One field of view of a urine filter membrane, 4× objective, 2028 × 1520 pixels.
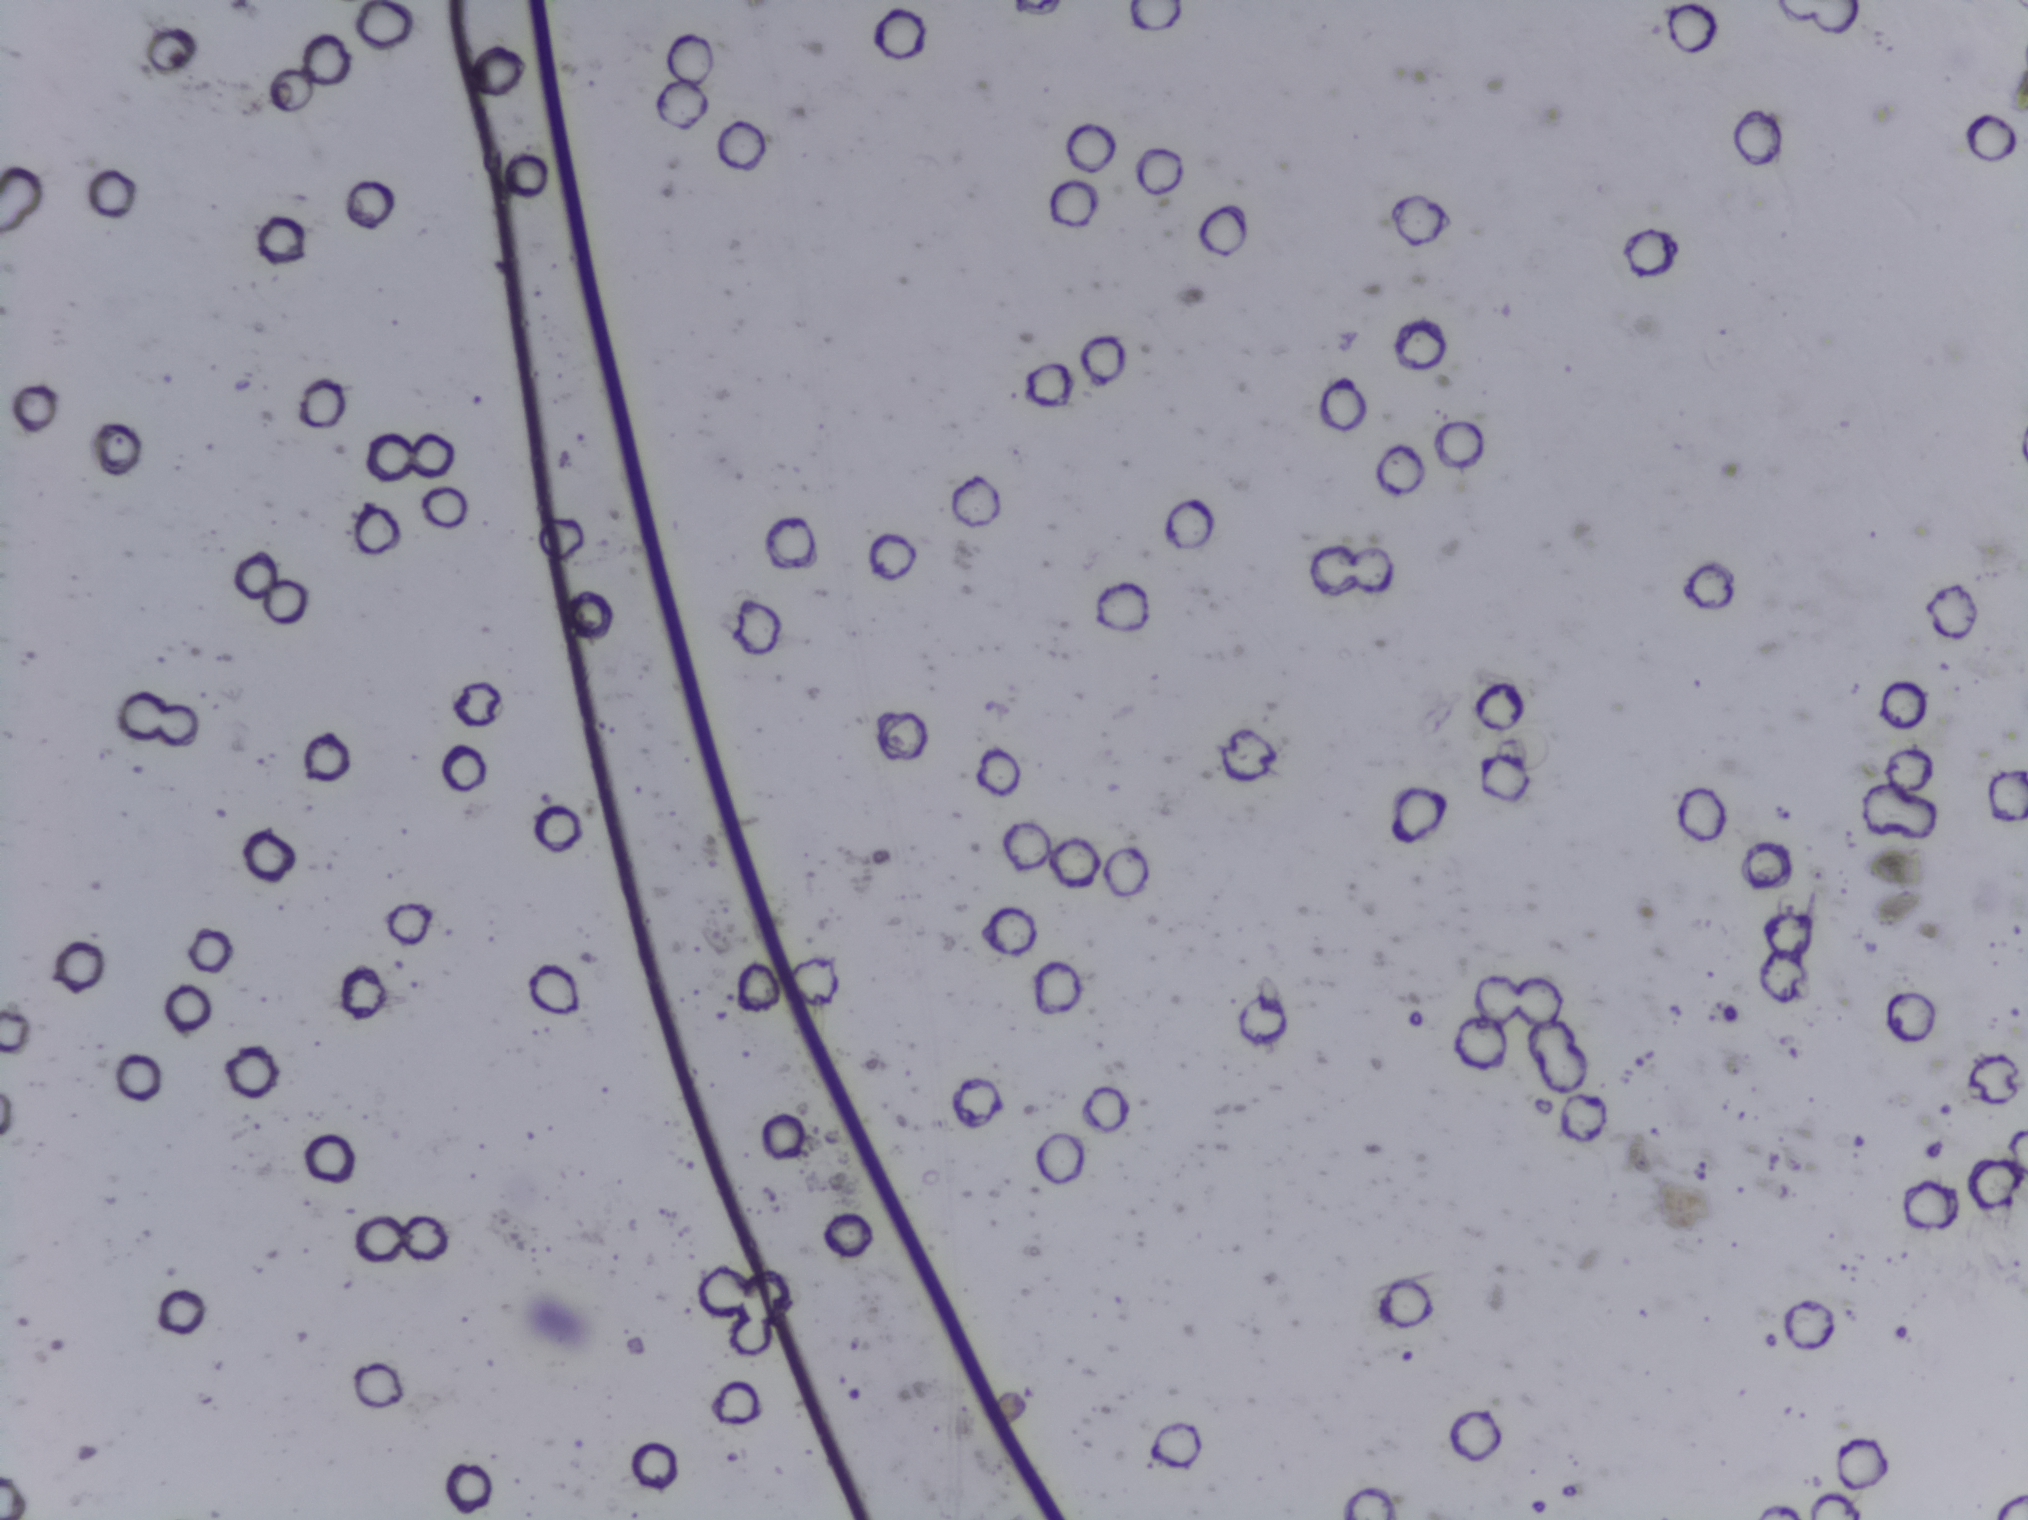
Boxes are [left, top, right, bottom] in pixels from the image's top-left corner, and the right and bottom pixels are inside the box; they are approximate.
The expert annotation marks no Schistosoma egg in this field of view.